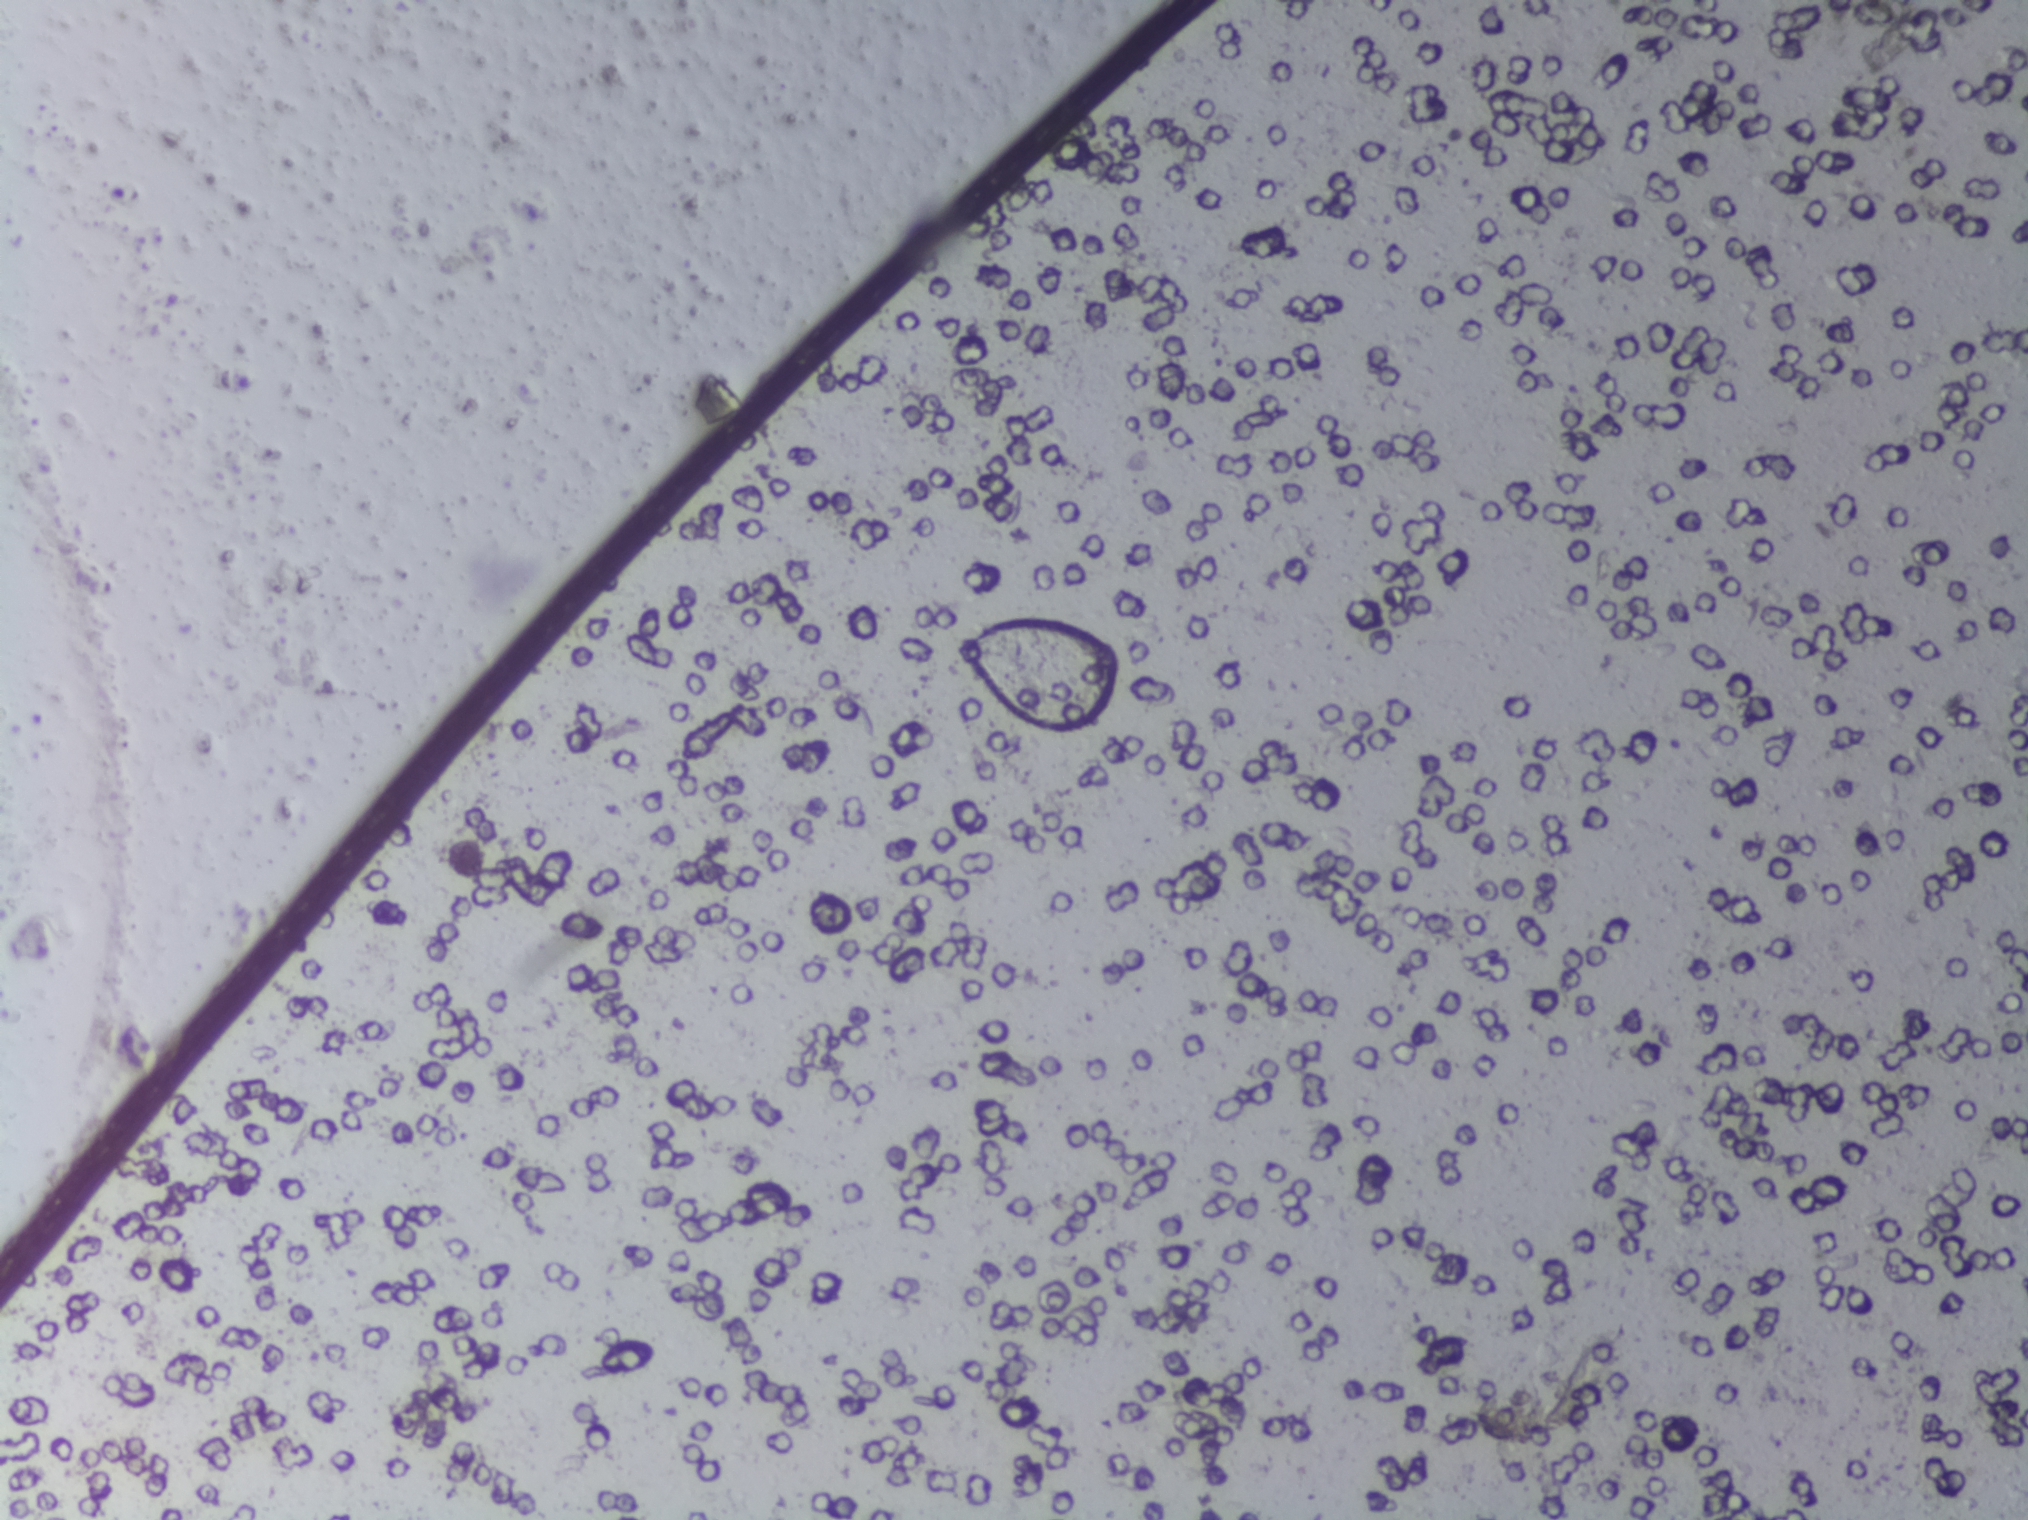
Photograph from an automated digital microscope: urine filter membrane, 4× objective.
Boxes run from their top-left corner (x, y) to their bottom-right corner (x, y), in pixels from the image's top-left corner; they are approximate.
The expert annotation marks no Schistosoma egg in this field of view.